Urine filtration membrane under a 4× objective, photographed by an automated digital microscope.
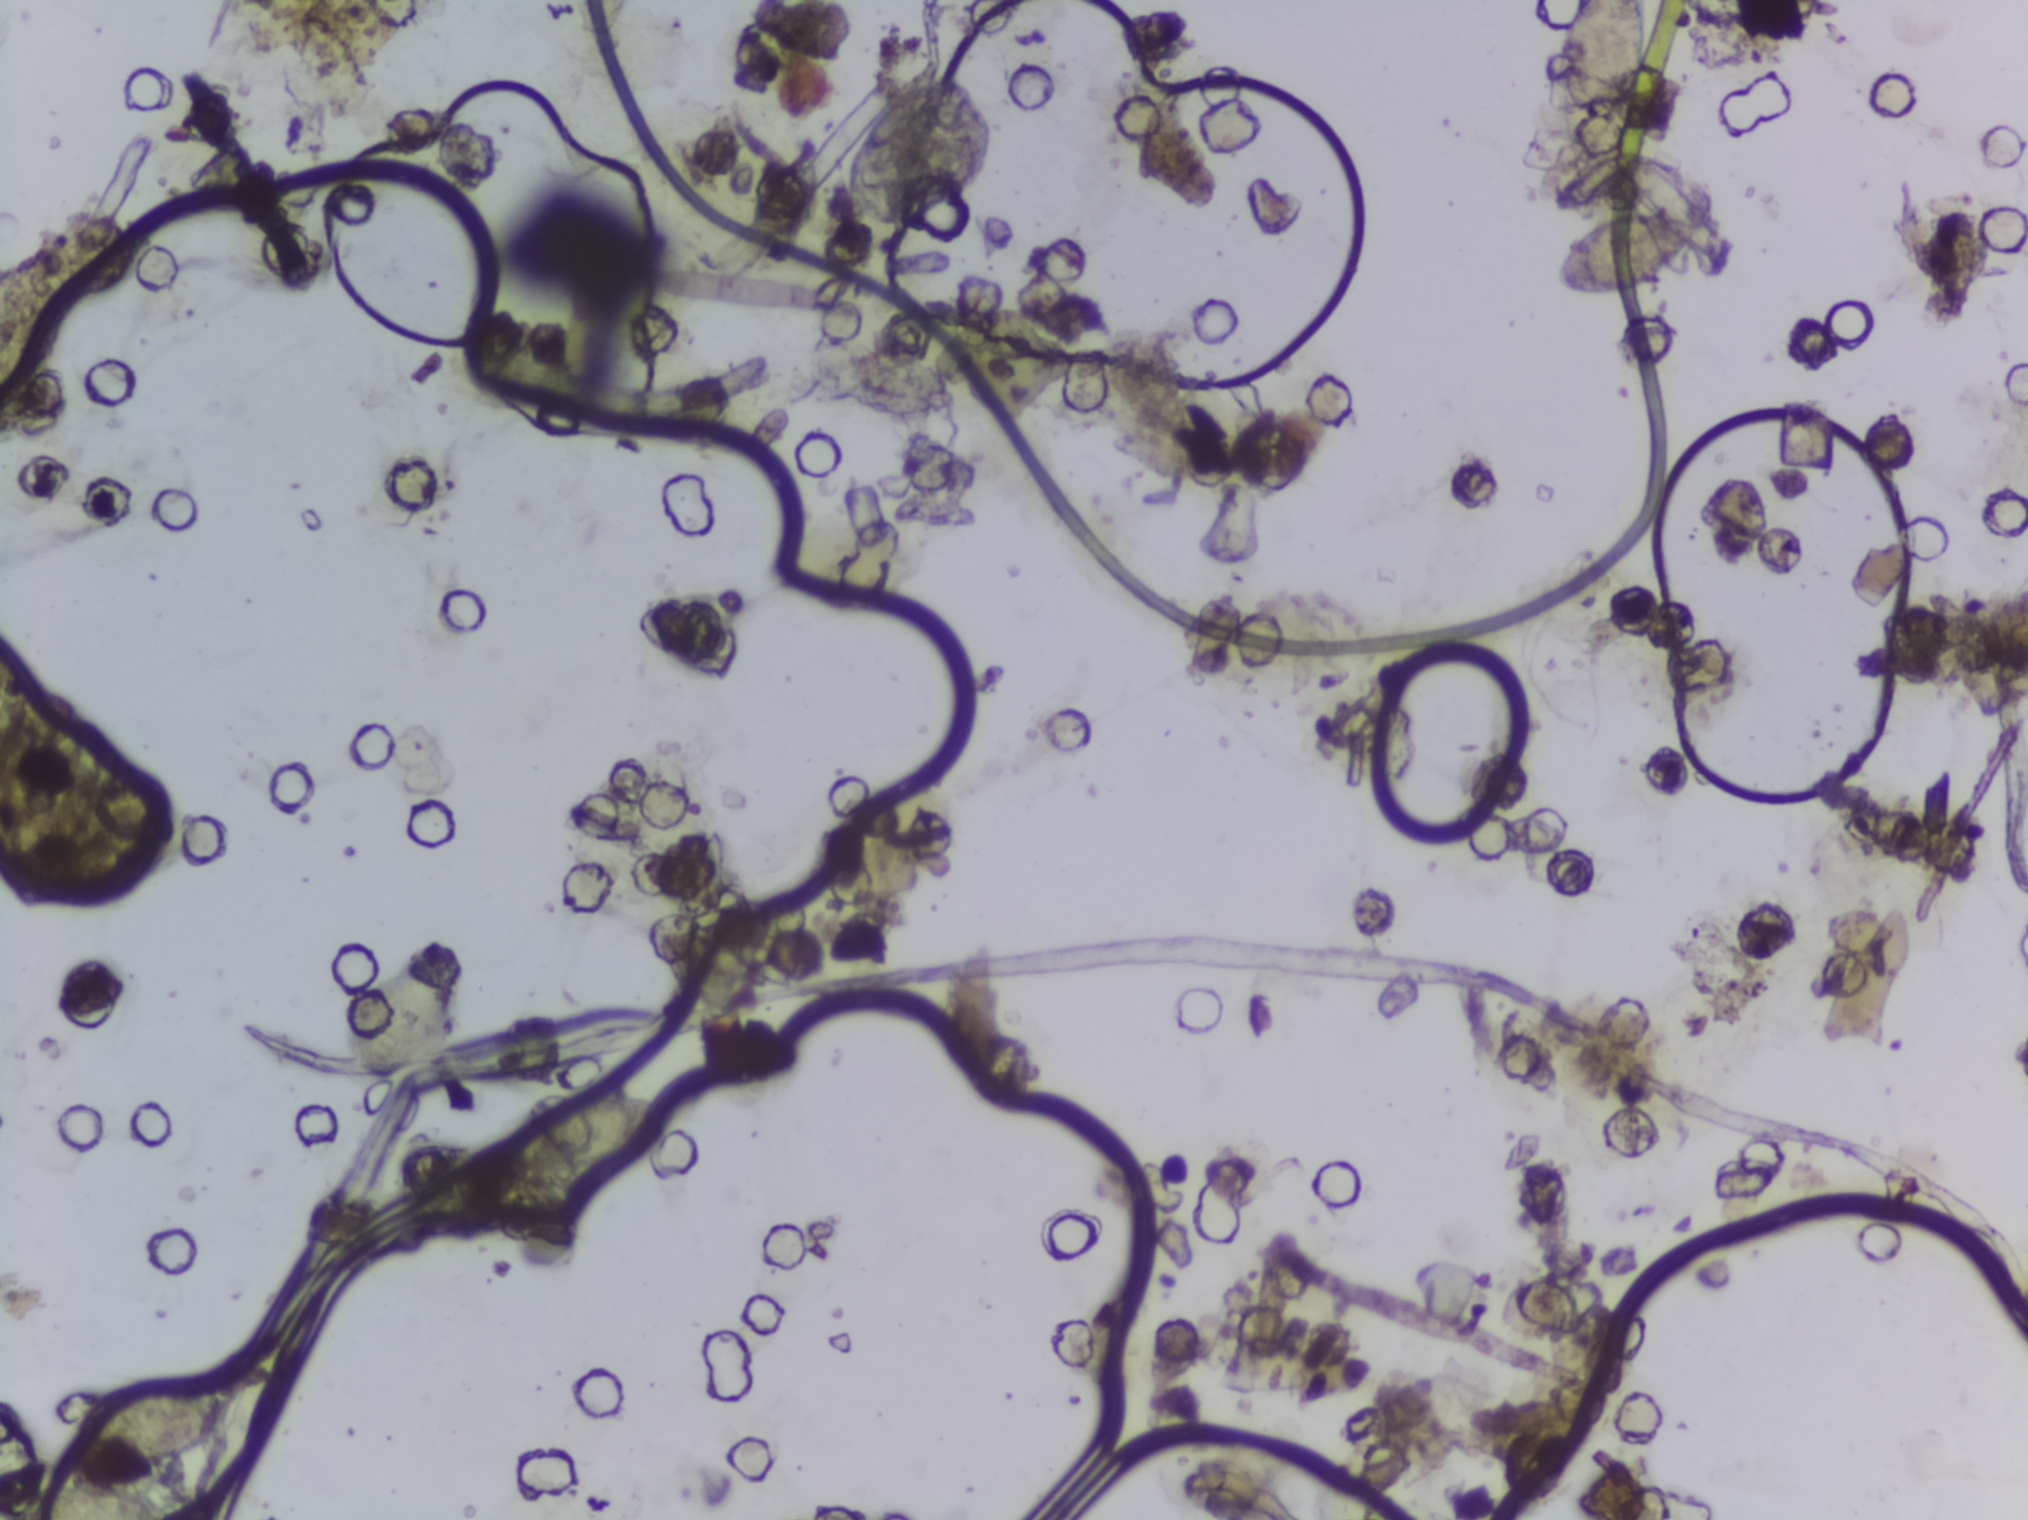
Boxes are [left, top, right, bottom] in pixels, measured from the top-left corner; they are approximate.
Outlined Schistosoma egg areas, left to right:
1. [90, 1377, 233, 1462]
2. [474, 1085, 665, 1222]
3. [1541, 0, 1653, 131] (reaching the top edge of the frame)
4. [1547, 204, 1701, 304]
An outlined area can hold more than one egg.